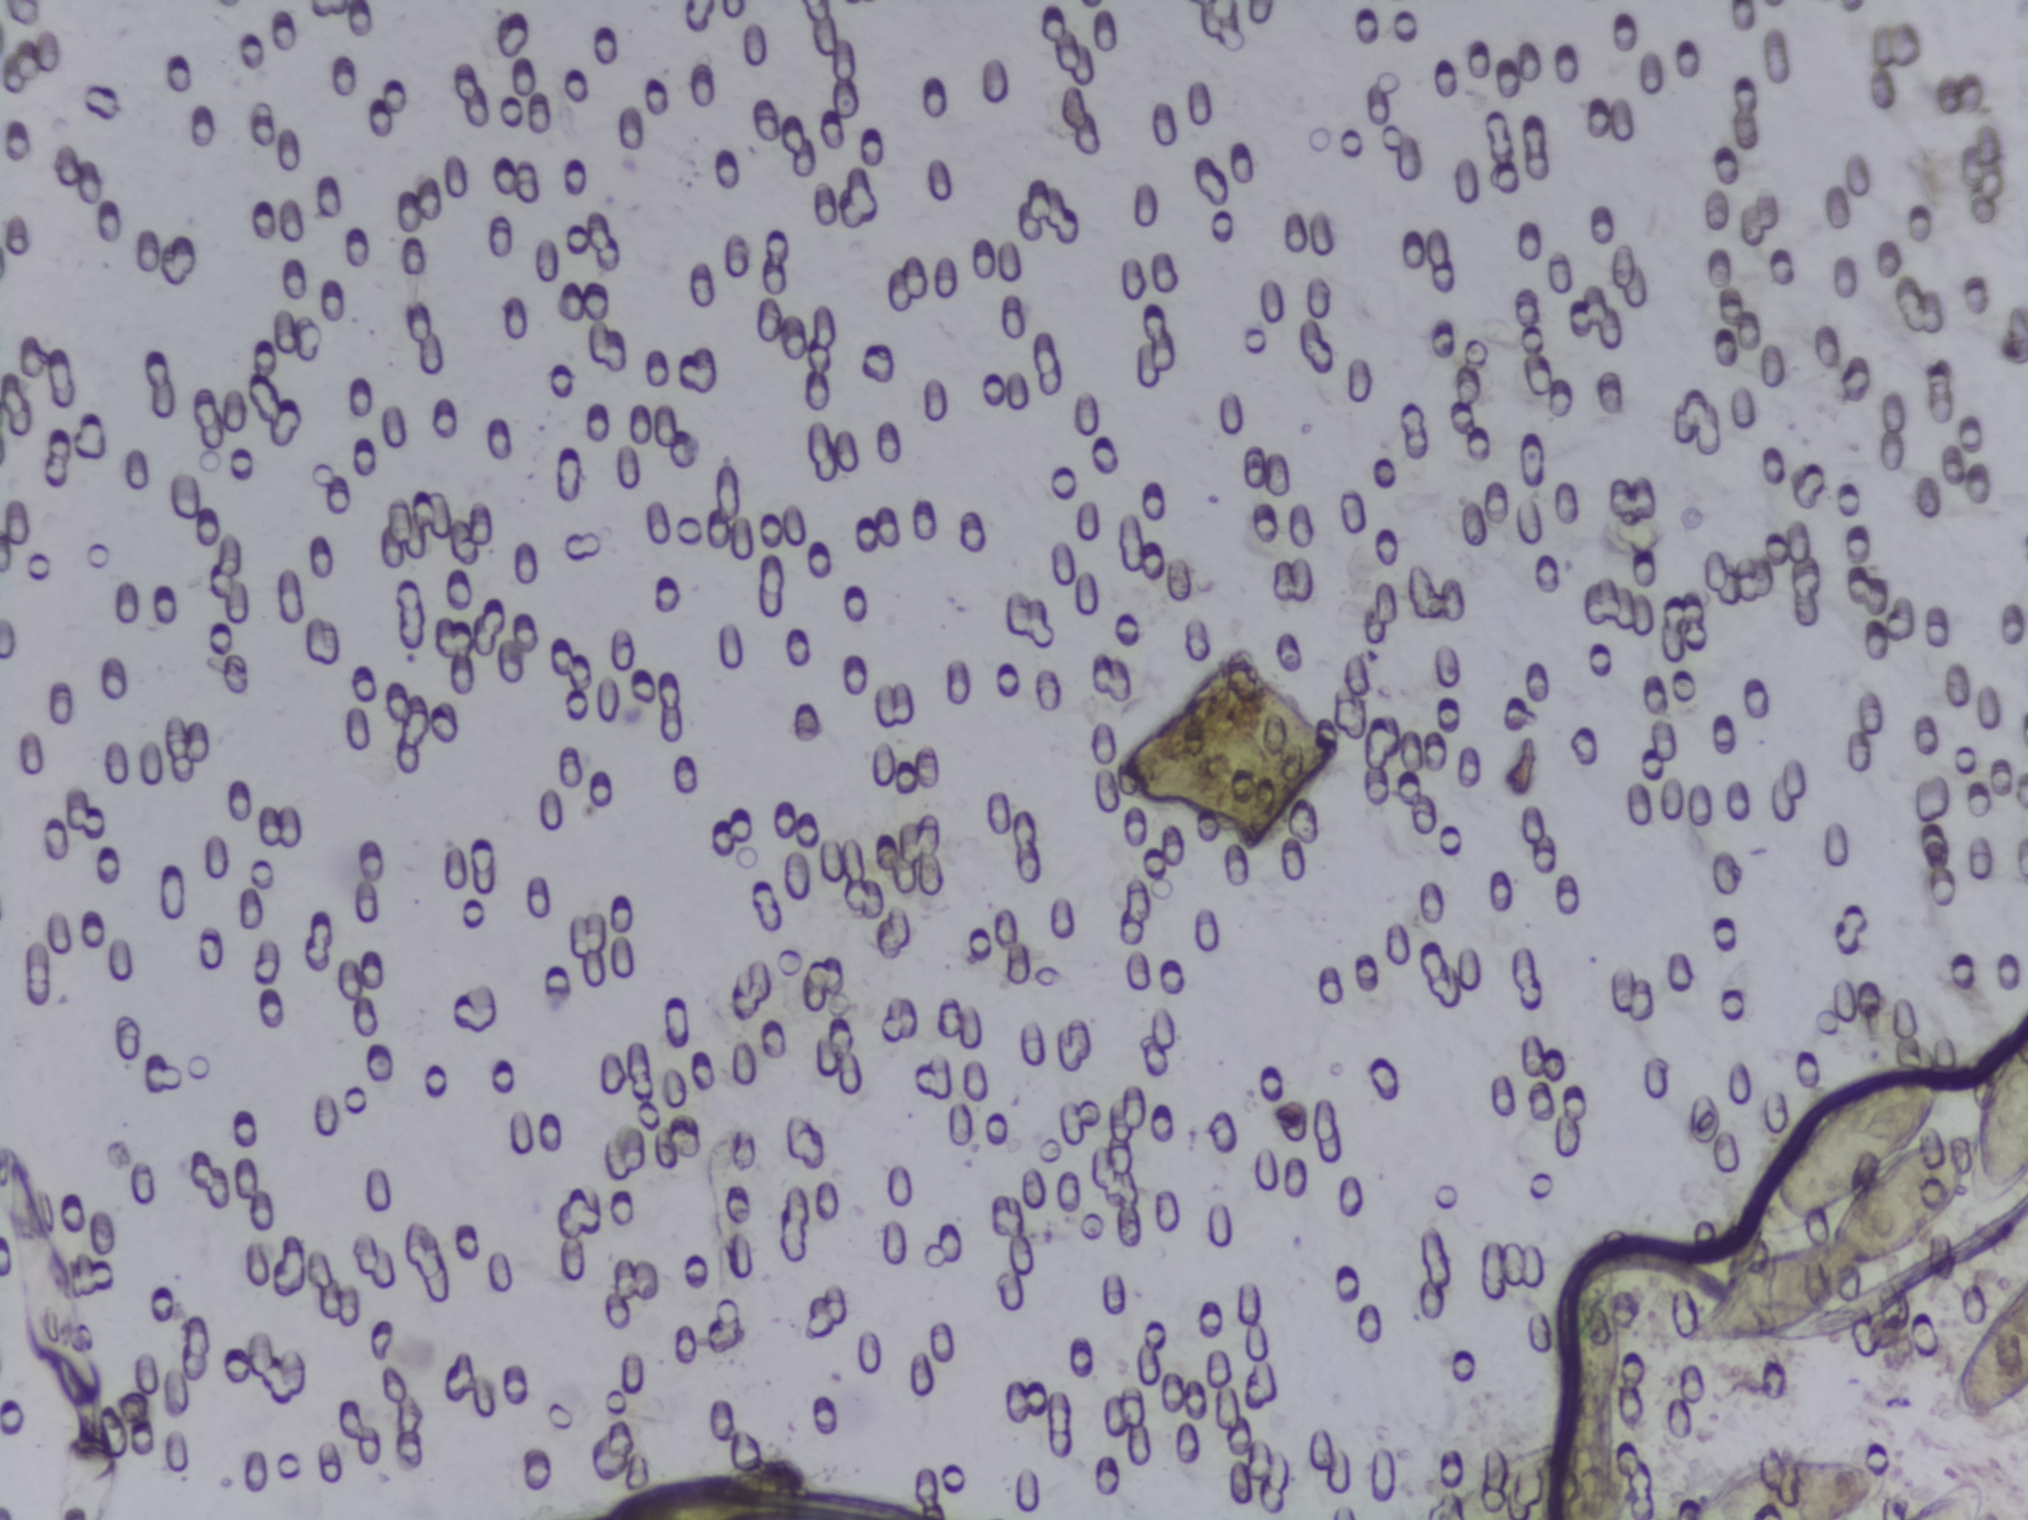
One field of view of a urine filter membrane, 4× objective, 2028 × 1520 pixels.
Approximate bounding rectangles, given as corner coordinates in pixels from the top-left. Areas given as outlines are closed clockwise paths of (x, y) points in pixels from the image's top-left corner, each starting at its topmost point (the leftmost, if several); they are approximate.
Schistosoma eggs, outlined areas: box (x1=1428, y1=1433, x2=1645, y2=1519) (reaching the bottom edge of the frame); box (x1=1668, y1=1451, x2=1890, y2=1519) (reaching the bottom edge of the frame); outline (2027, 1020), (2027, 1181), (2015, 1205), (1988, 1209), (1965, 1192), (1915, 1249), (1862, 1267), (1848, 1297), (1788, 1344), (1730, 1354), (1679, 1347), (1675, 1327), (1713, 1279), (1747, 1251), (1823, 1235), (1828, 1220), (1790, 1232), (1761, 1232), (1752, 1200), (1773, 1159), (1829, 1086), (1858, 1075), (1941, 1070), (1945, 1102), (1923, 1138), (1966, 1138), (1986, 1068) (eggs clustered together; reaching the right edge of the frame); box (x1=1900, y1=1478, x2=1985, y2=1519) (reaching the bottom edge of the frame); box (x1=1947, y1=1272, x2=2027, y2=1420) (reaching the right edge of the frame). Marked pixels, not the boxes and the outline around them: about 2.9% of the image. An outlined area can hold more than one egg.